Photograph from an automated digital microscope: urine filter membrane, 4× objective. The image covers about 1.5 × 1.1 mm of the membrane.
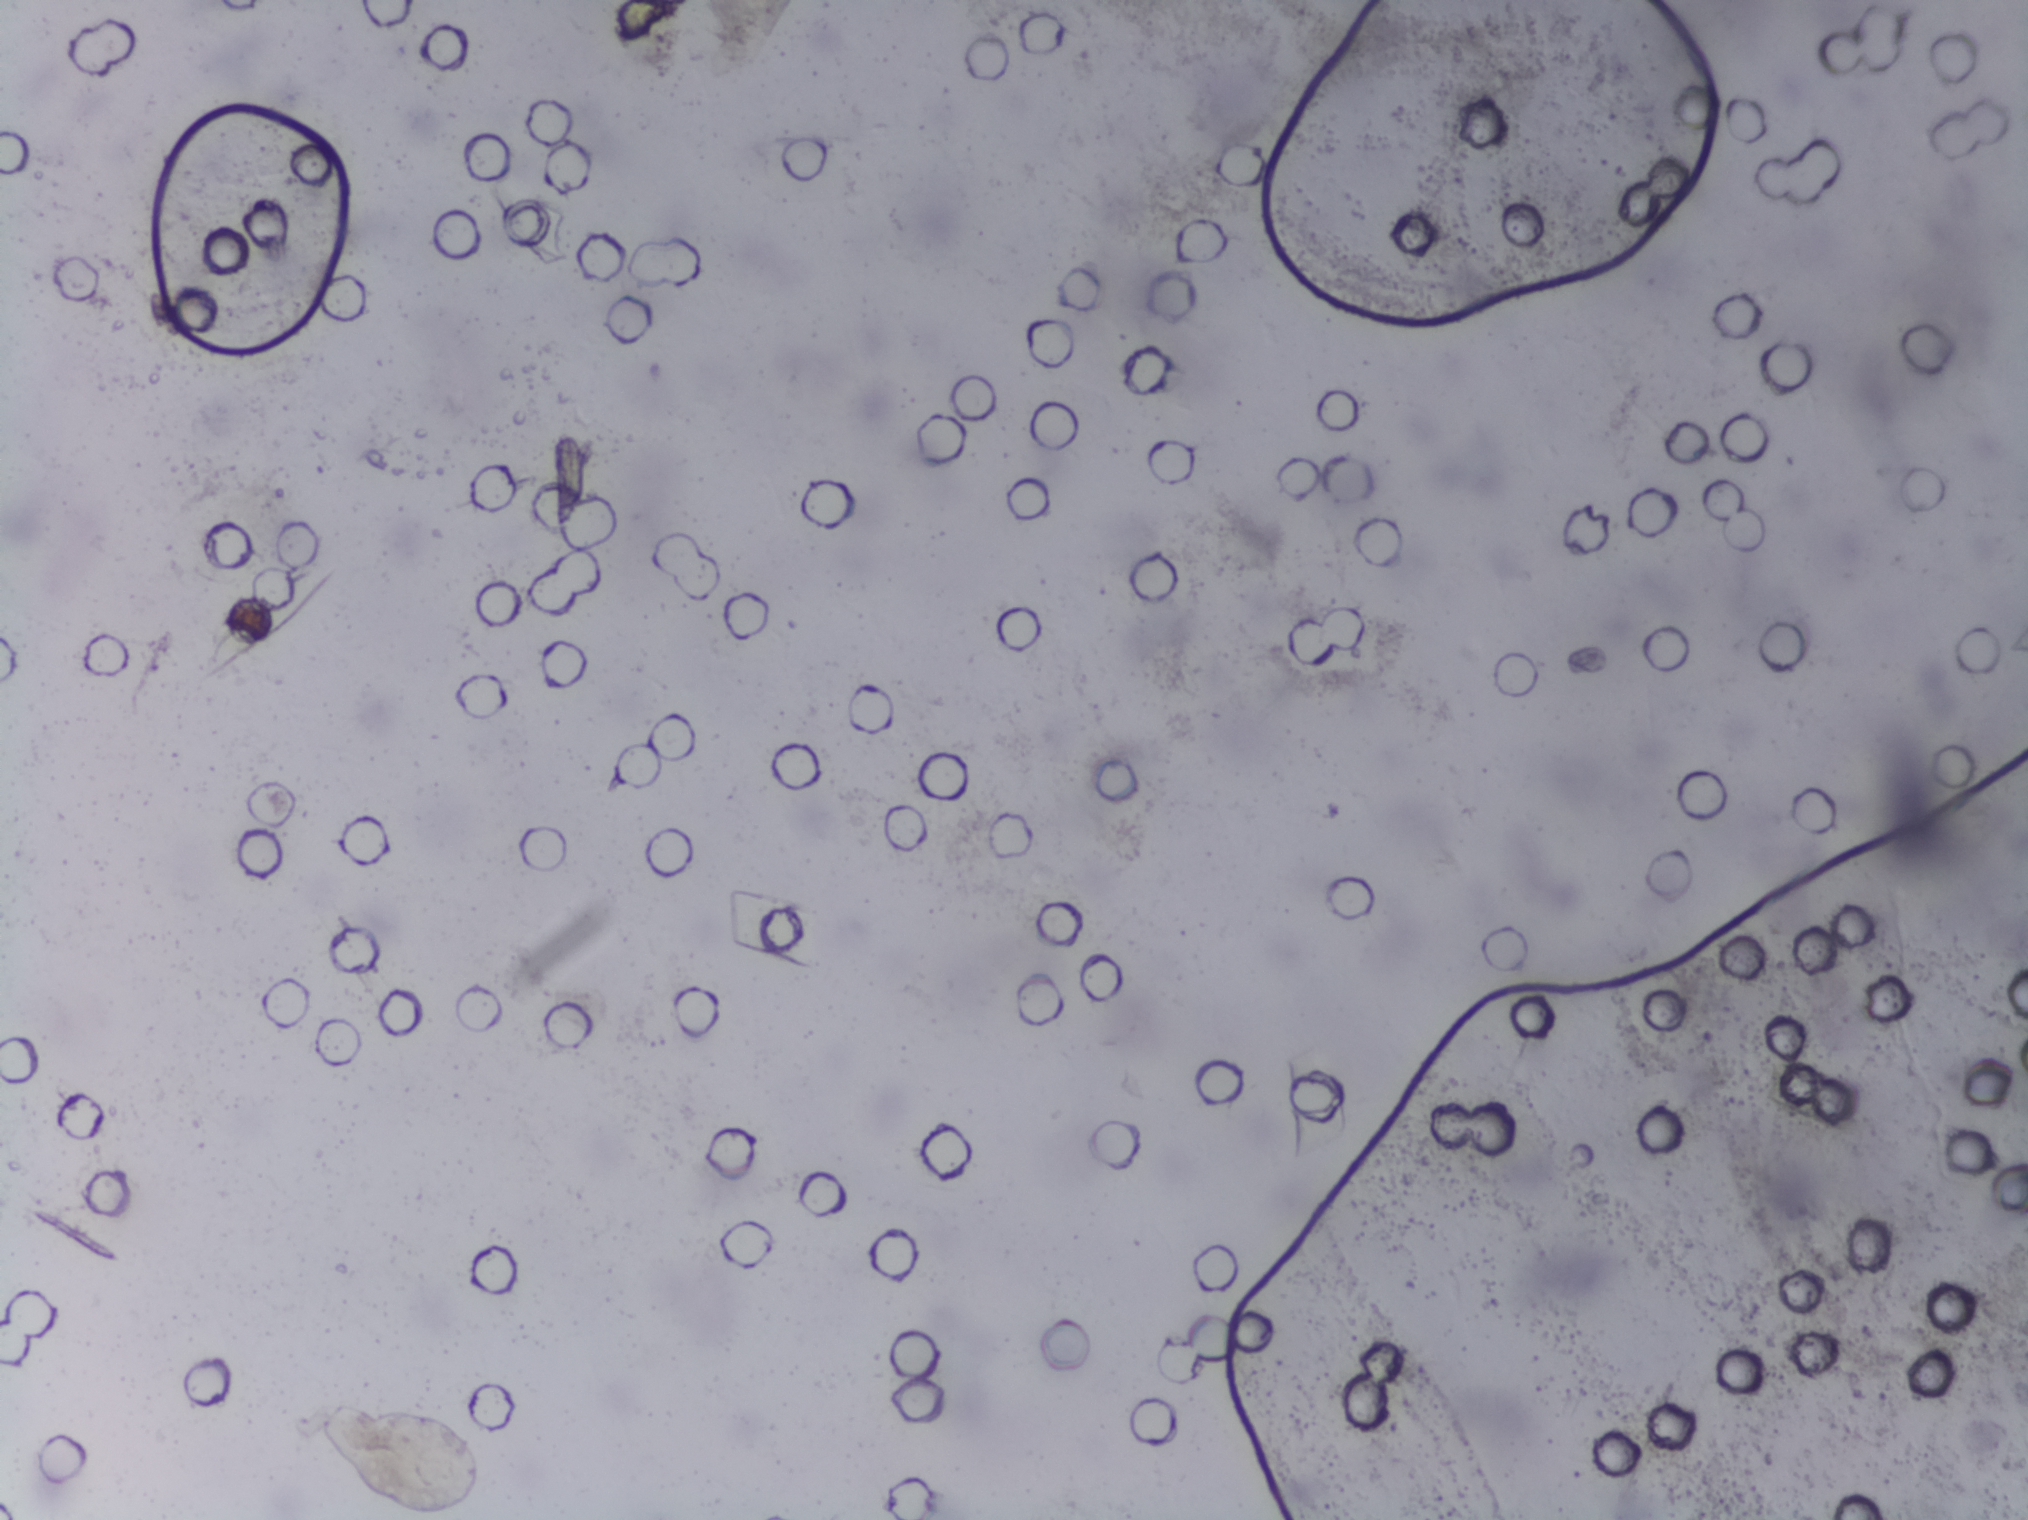
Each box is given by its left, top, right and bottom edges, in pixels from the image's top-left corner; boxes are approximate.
Schistosoma eggs are outlined in the expert annotation at (left=313, top=1397, right=490, bottom=1519) (reaching the bottom edge of the frame). Eggs that touch can end up inside the same outlined area. A marked egg may occasionally be S. mansoni rather than S. haematobium.